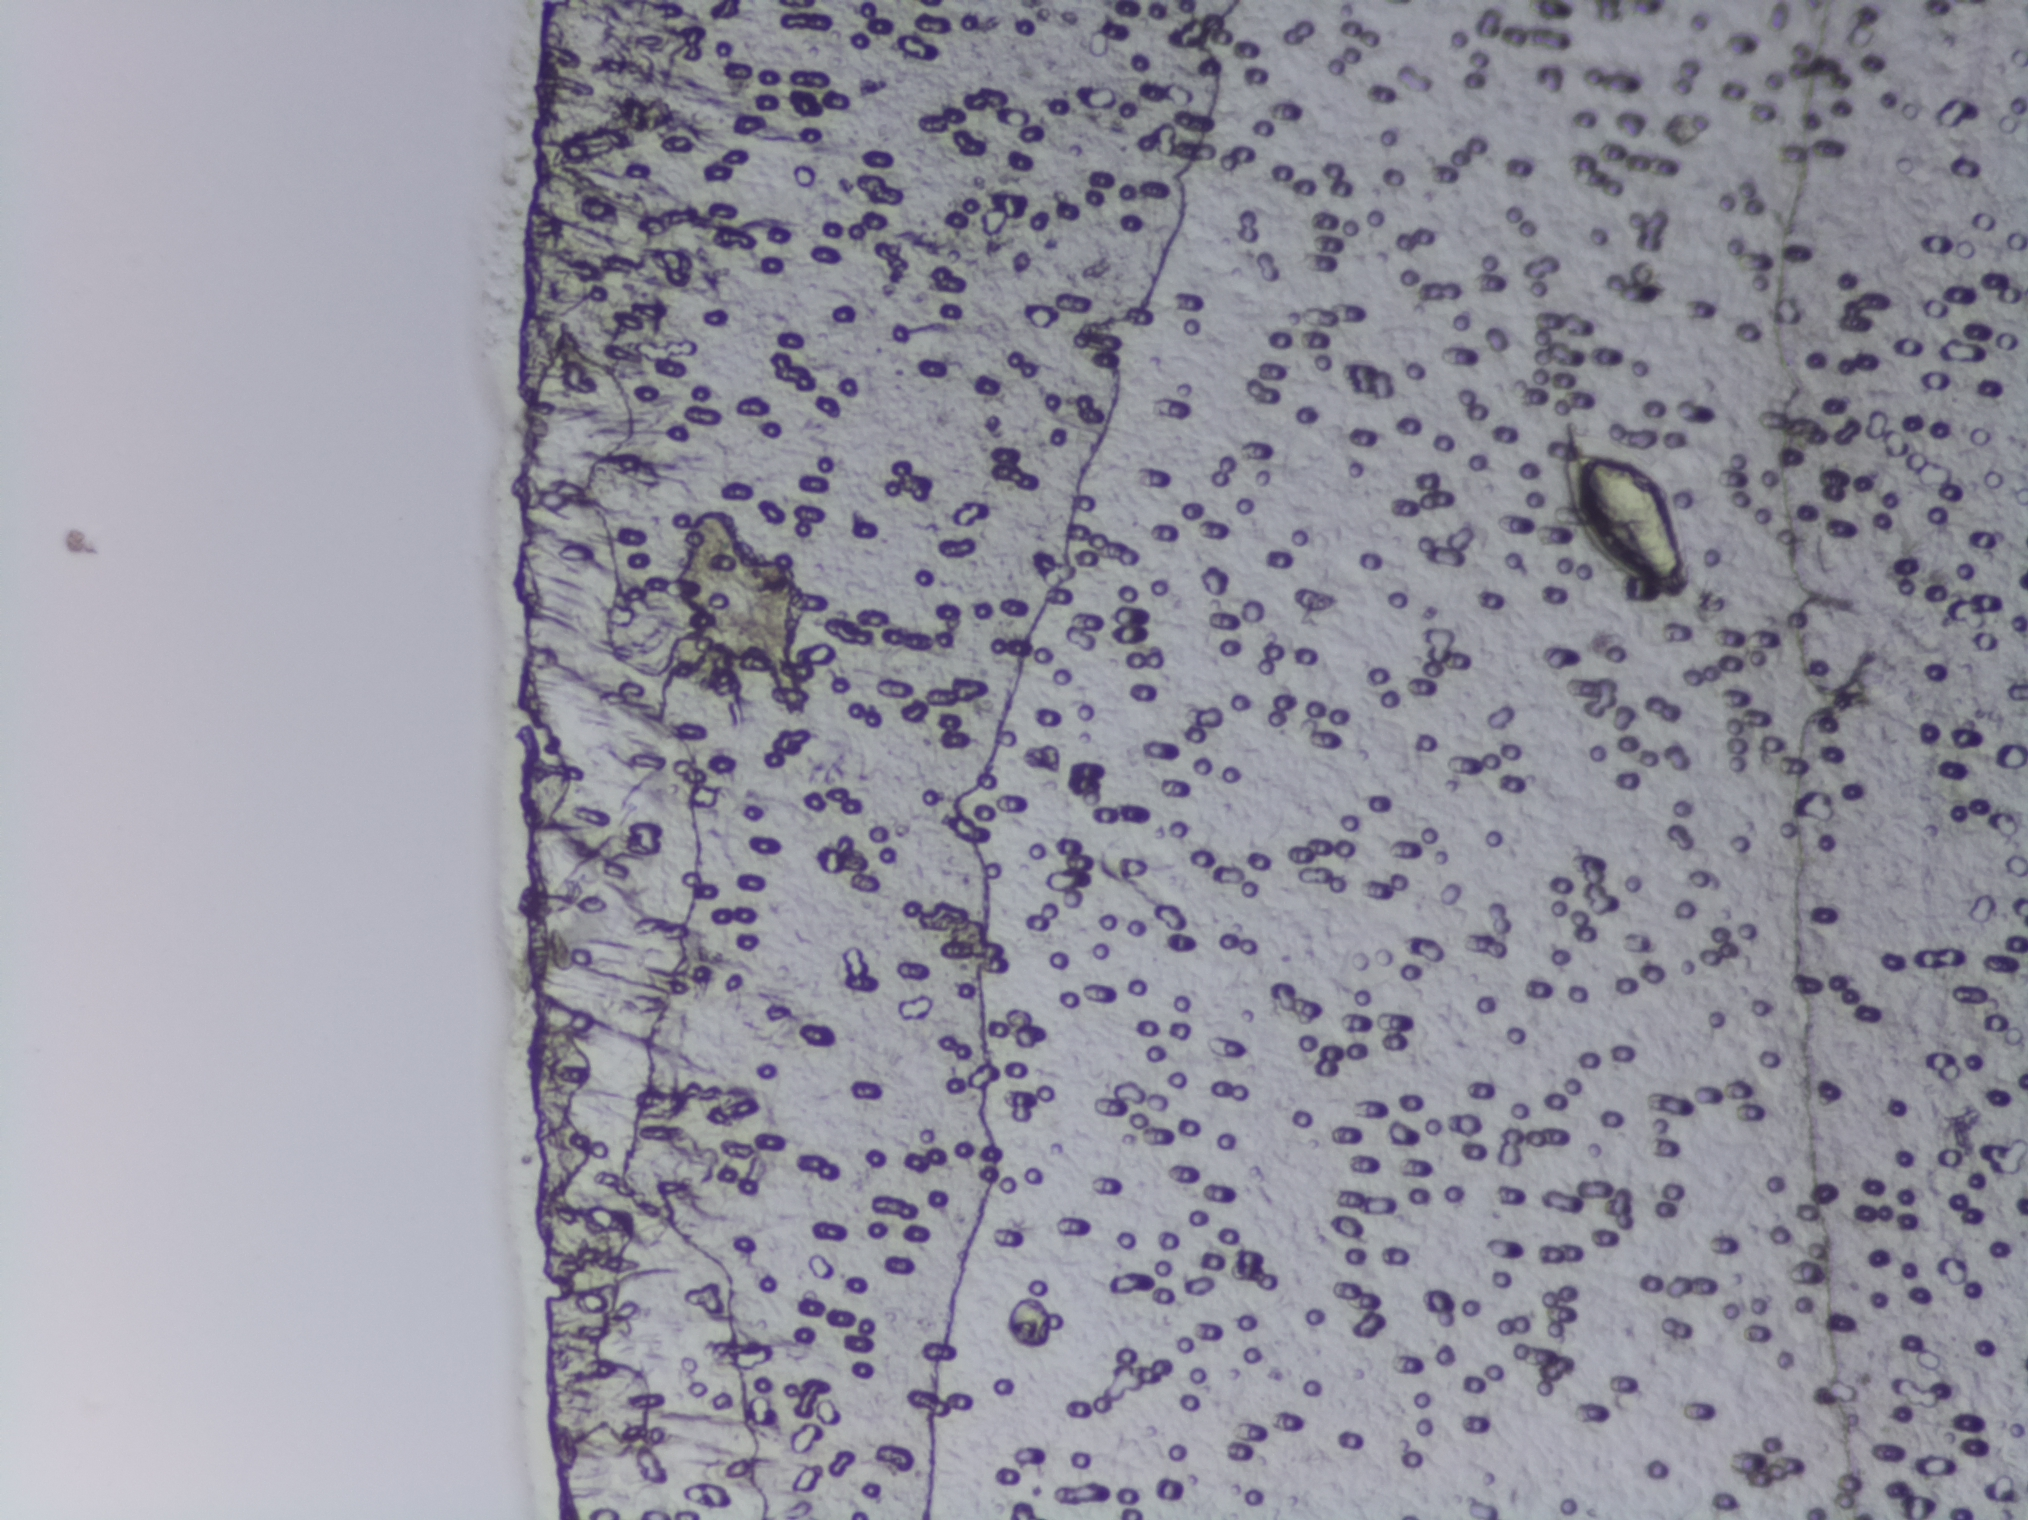
Photograph from an automated digital microscope: urine filter membrane, 4× objective.
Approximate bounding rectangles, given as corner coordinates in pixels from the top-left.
One area of this image is outlined as Schistosoma eggs: (x1=1559, y1=442, x2=1693, y2=602). Eggs that touch can end up inside the same outlined area.